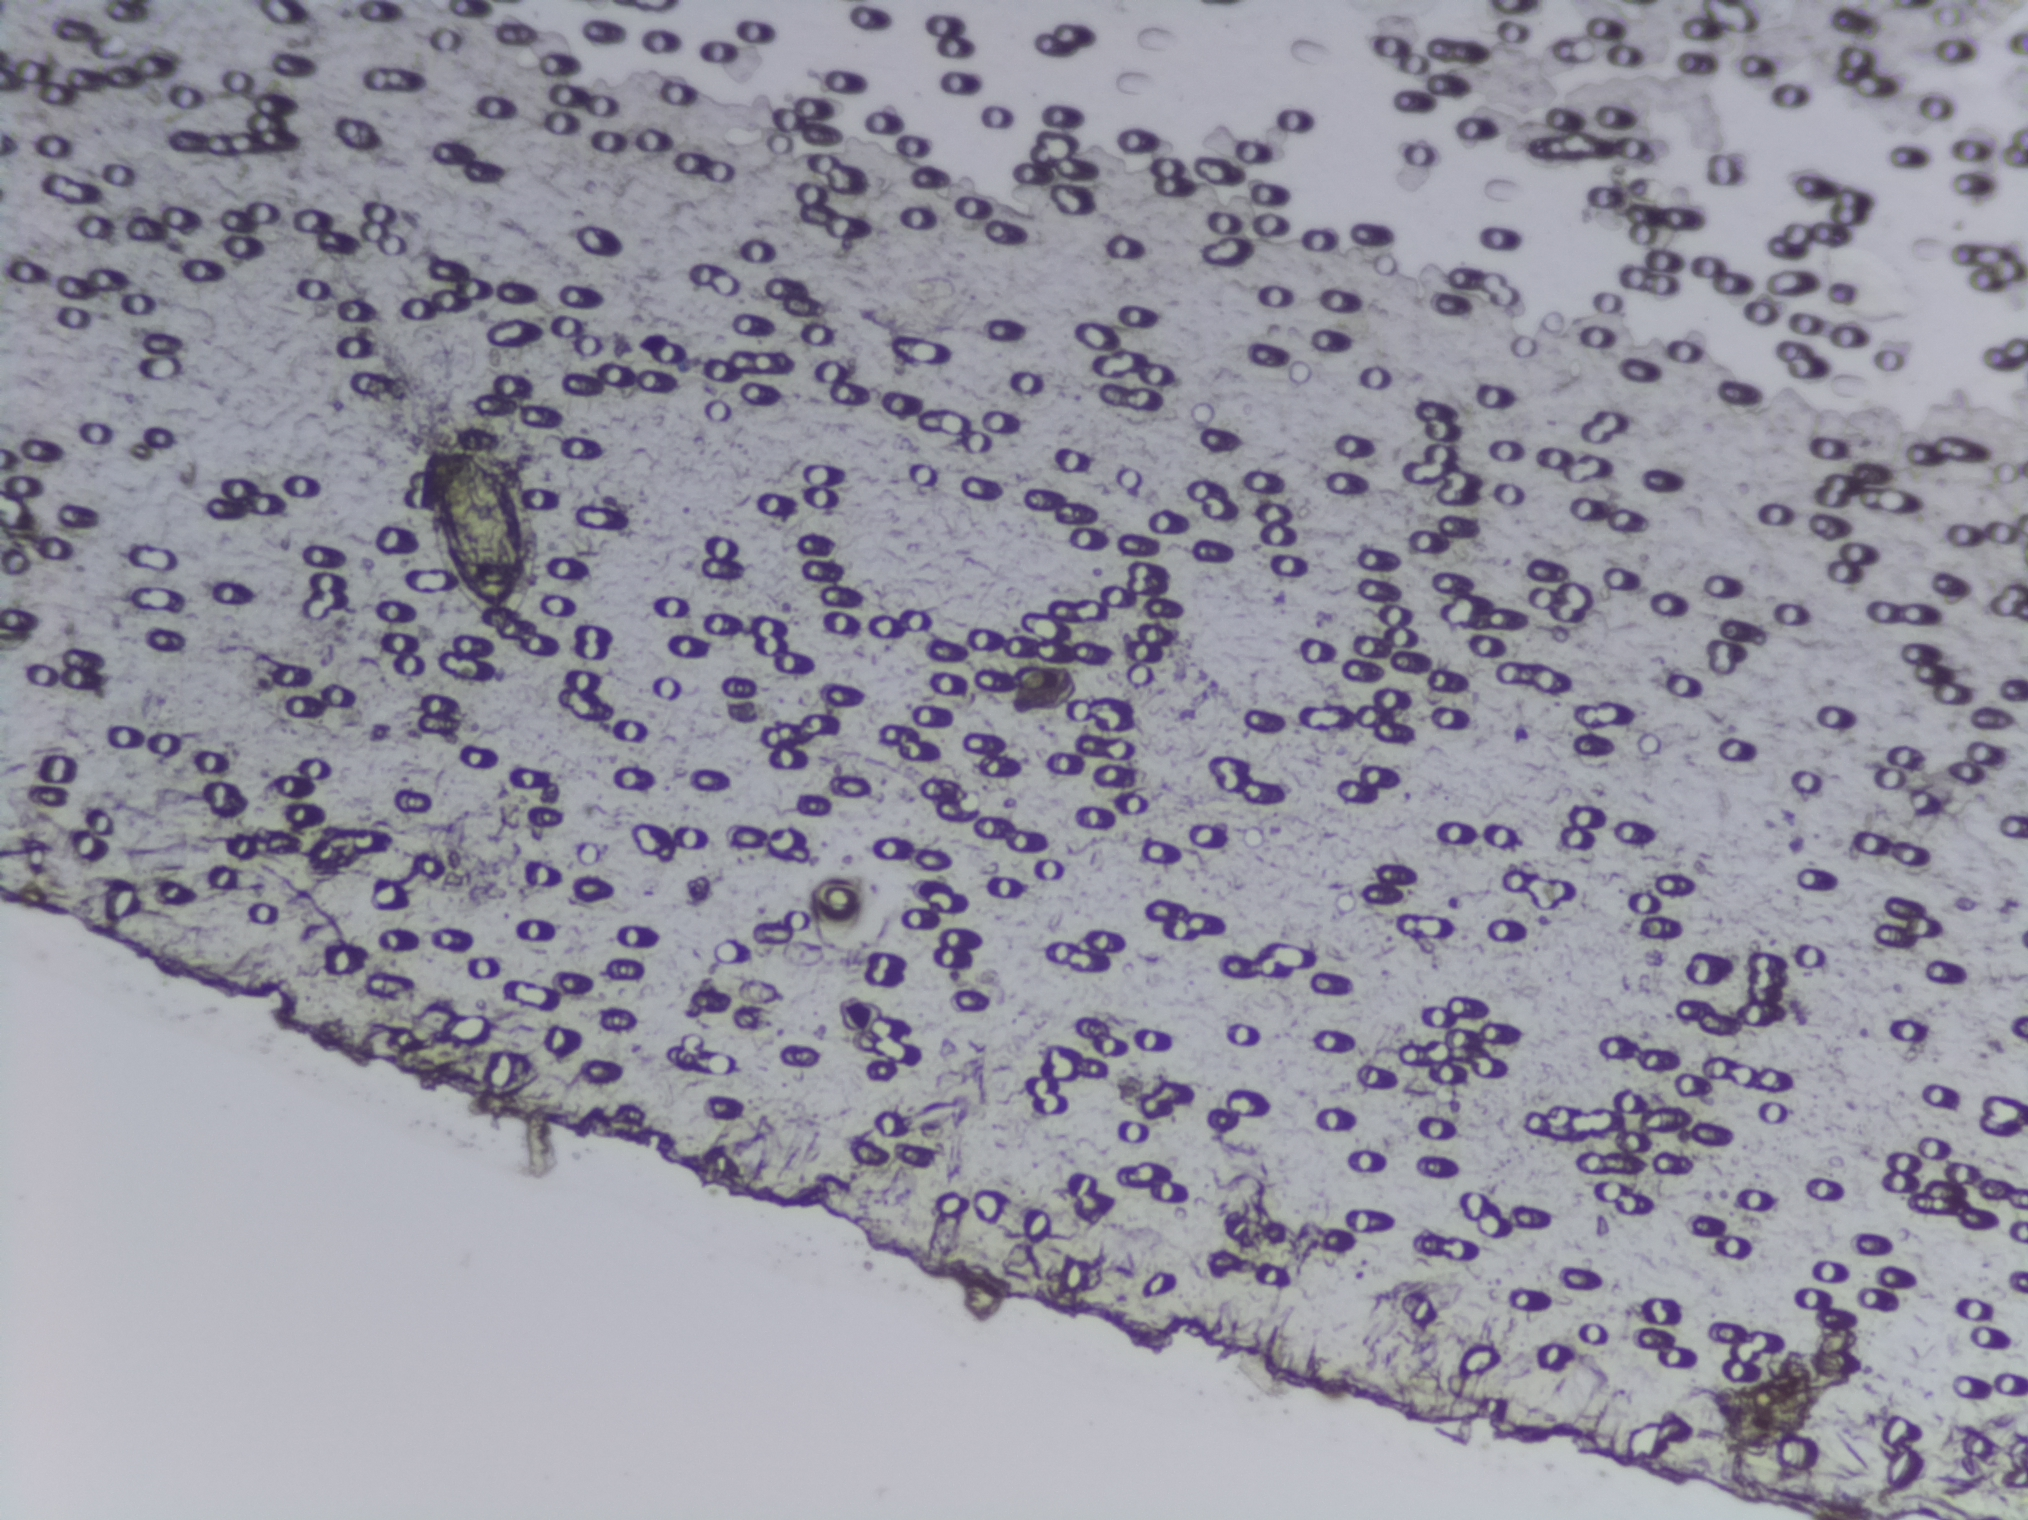
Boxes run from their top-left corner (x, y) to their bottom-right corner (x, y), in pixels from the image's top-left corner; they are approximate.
Areas outlined as Schistosoma eggs:
1. (410, 436) to (558, 648)
The marked pixels themselves, not the box around them, cover about 0.8% of the image. Eggs that touch can end up inside the same outlined area.
Microscope photograph (4× objective) of a membrane that a urine sample was filtered through.